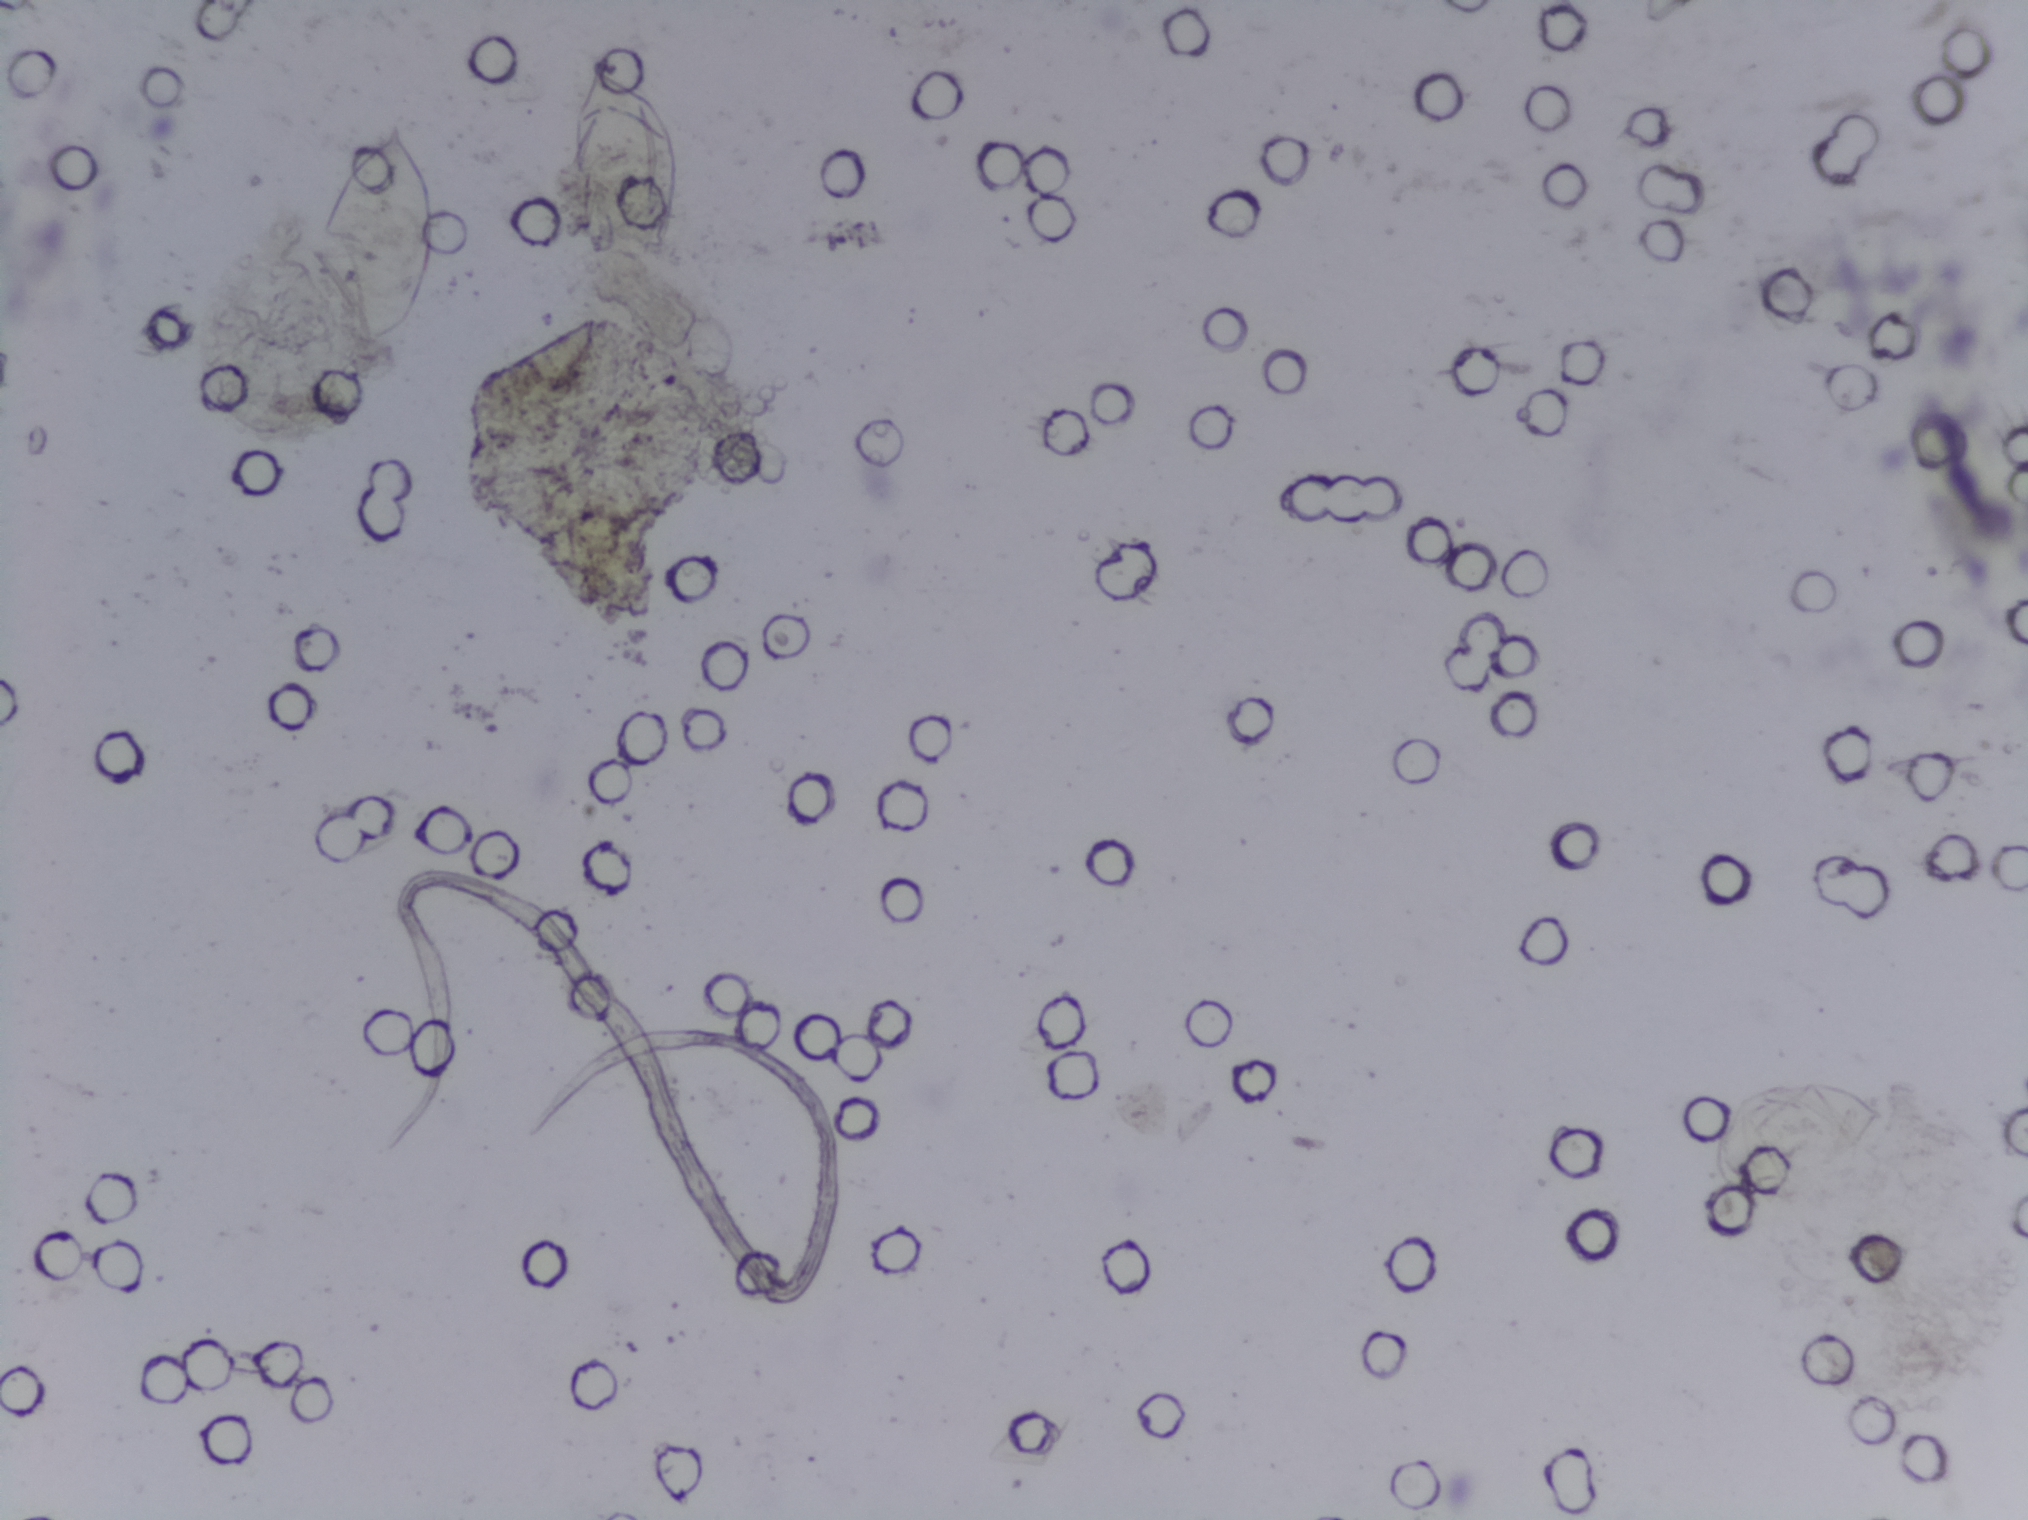
Photomicrograph of a urine filtration membrane, 4× objective.
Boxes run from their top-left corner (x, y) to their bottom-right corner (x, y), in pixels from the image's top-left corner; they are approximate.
Schistosoma eggs are outlined in the expert annotation at (319, 117) to (440, 350) and (571, 57) to (684, 266). The marked pixels themselves, not the boxes around them, cover about 1.3% of the image. An outlined area can hold more than one egg. Any one outlined egg may, rarely, be S. mansoni rather than S. haematobium.